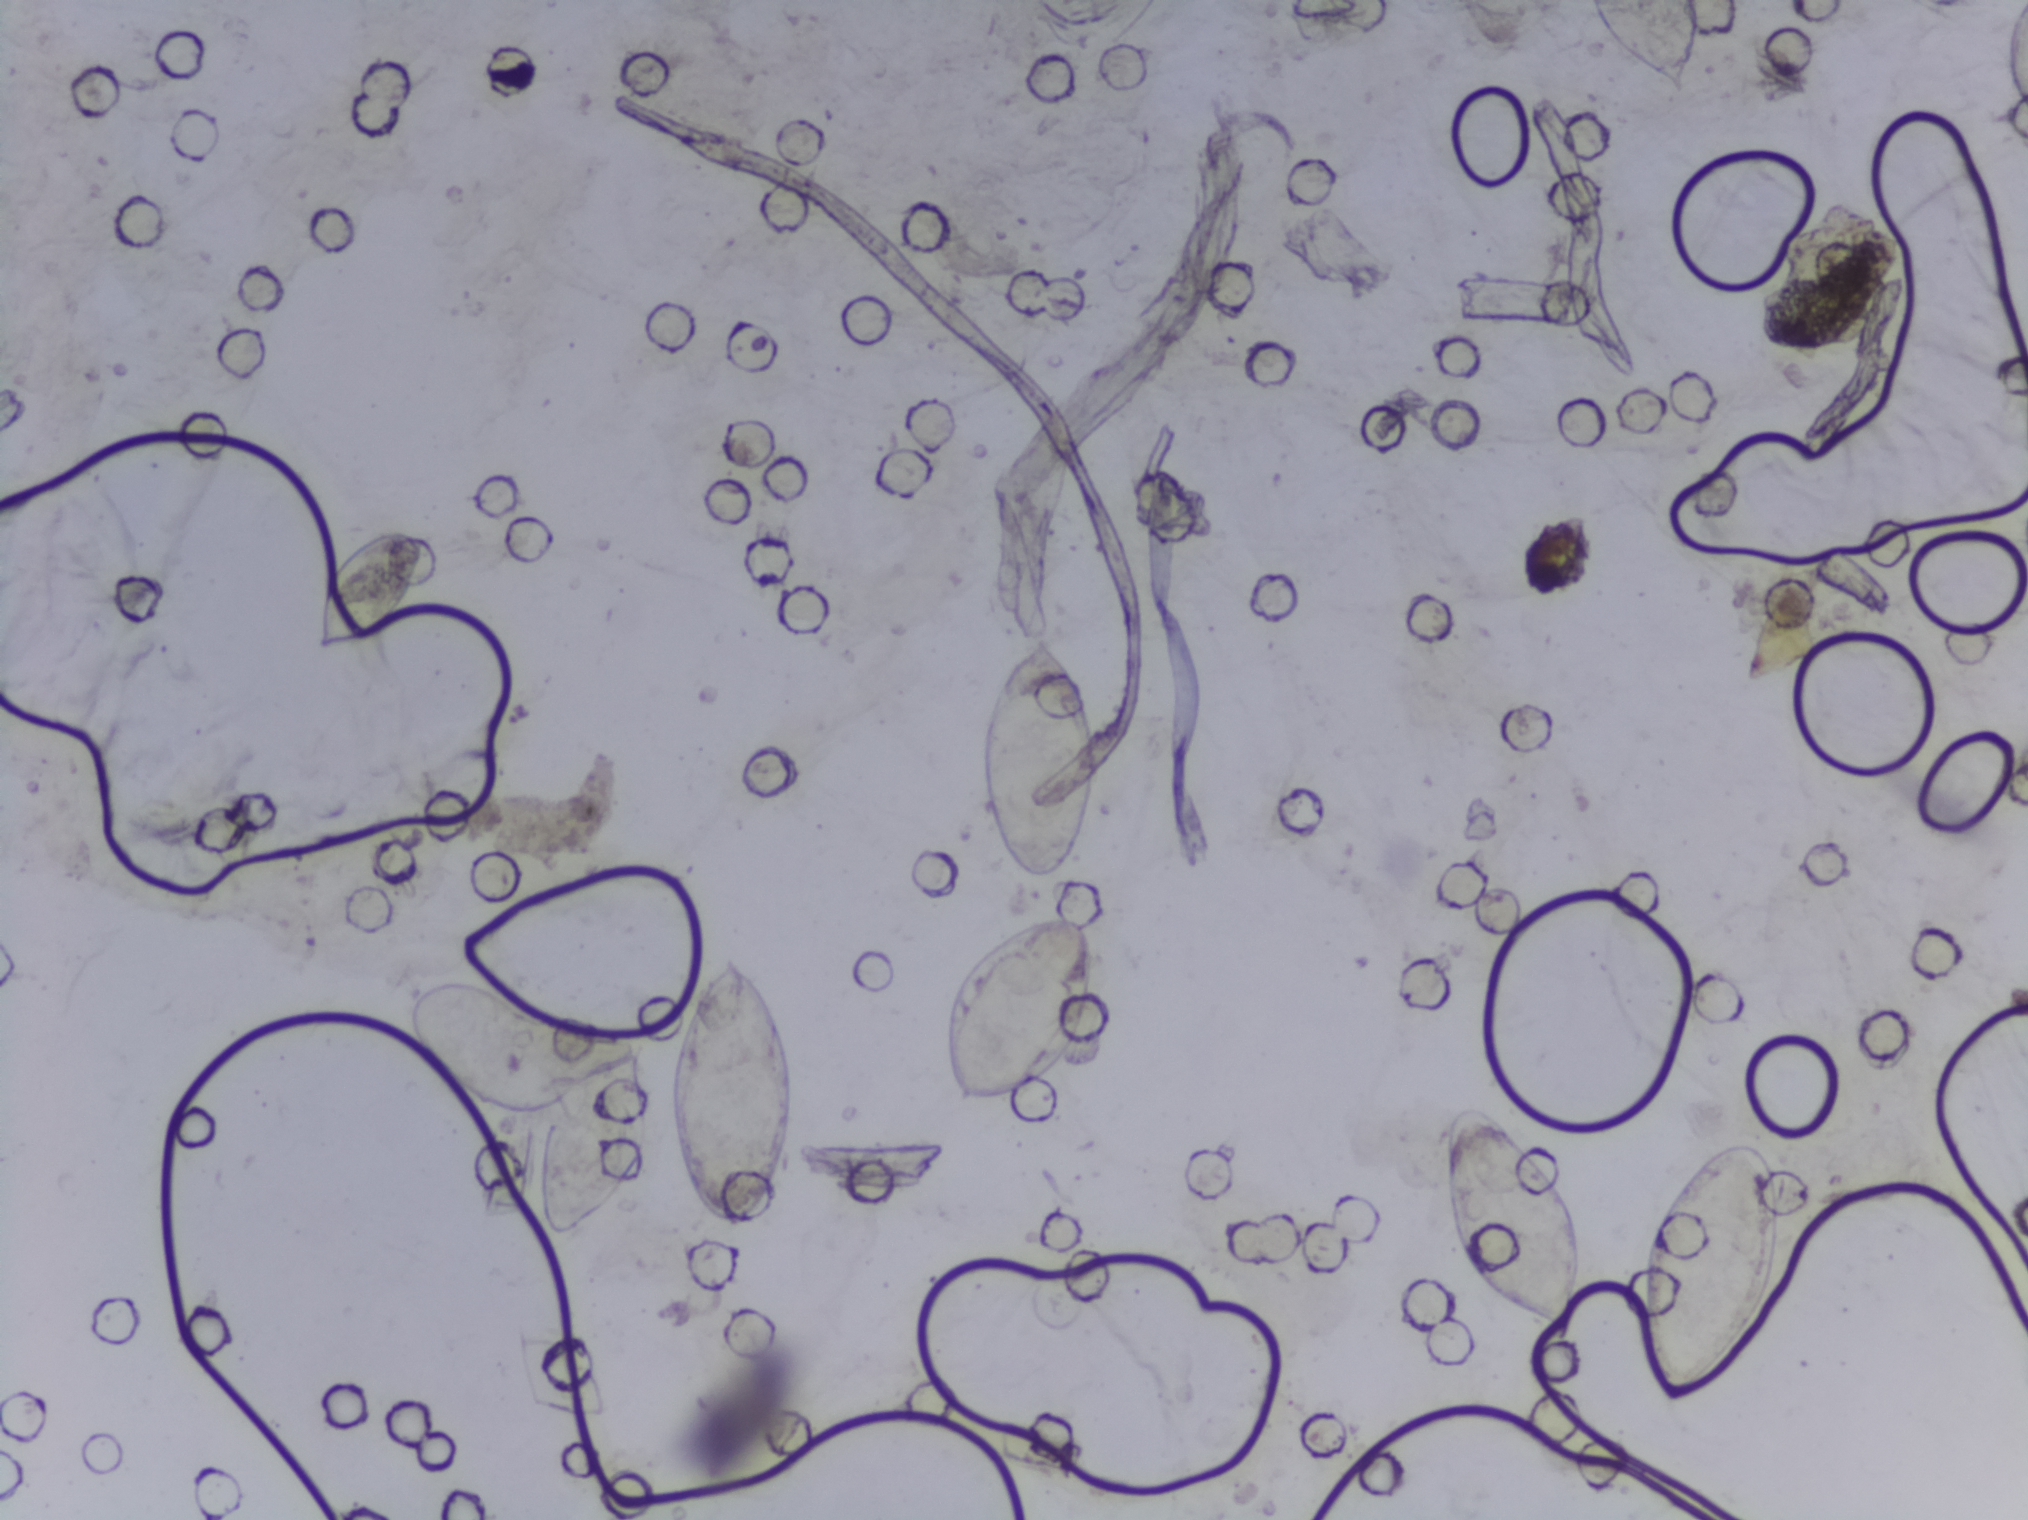
Urine filter membrane photographed through a 4× microscope objective.
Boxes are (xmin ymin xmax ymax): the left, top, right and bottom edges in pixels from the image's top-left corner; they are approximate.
Schistosoma eggs are outlined in eight areas of this image, listed from left to right: (xmin=312 ymin=525 xmax=429 ymax=656); (xmin=536 ymin=1043 xmax=652 ymax=1241); (xmin=671 ymin=950 xmax=796 ymax=1229); (xmin=941 ymin=907 xmax=1097 ymax=1105); (xmin=979 ymin=631 xmax=1098 ymax=886); (xmin=1424 ymin=1100 xmax=1586 ymax=1344); (xmin=1585 ymin=0 xmax=1699 ymax=95) (reaching the top edge of the frame); (xmin=1642 ymin=1135 xmax=1786 ymax=1408). A single outlined area may contain several eggs.